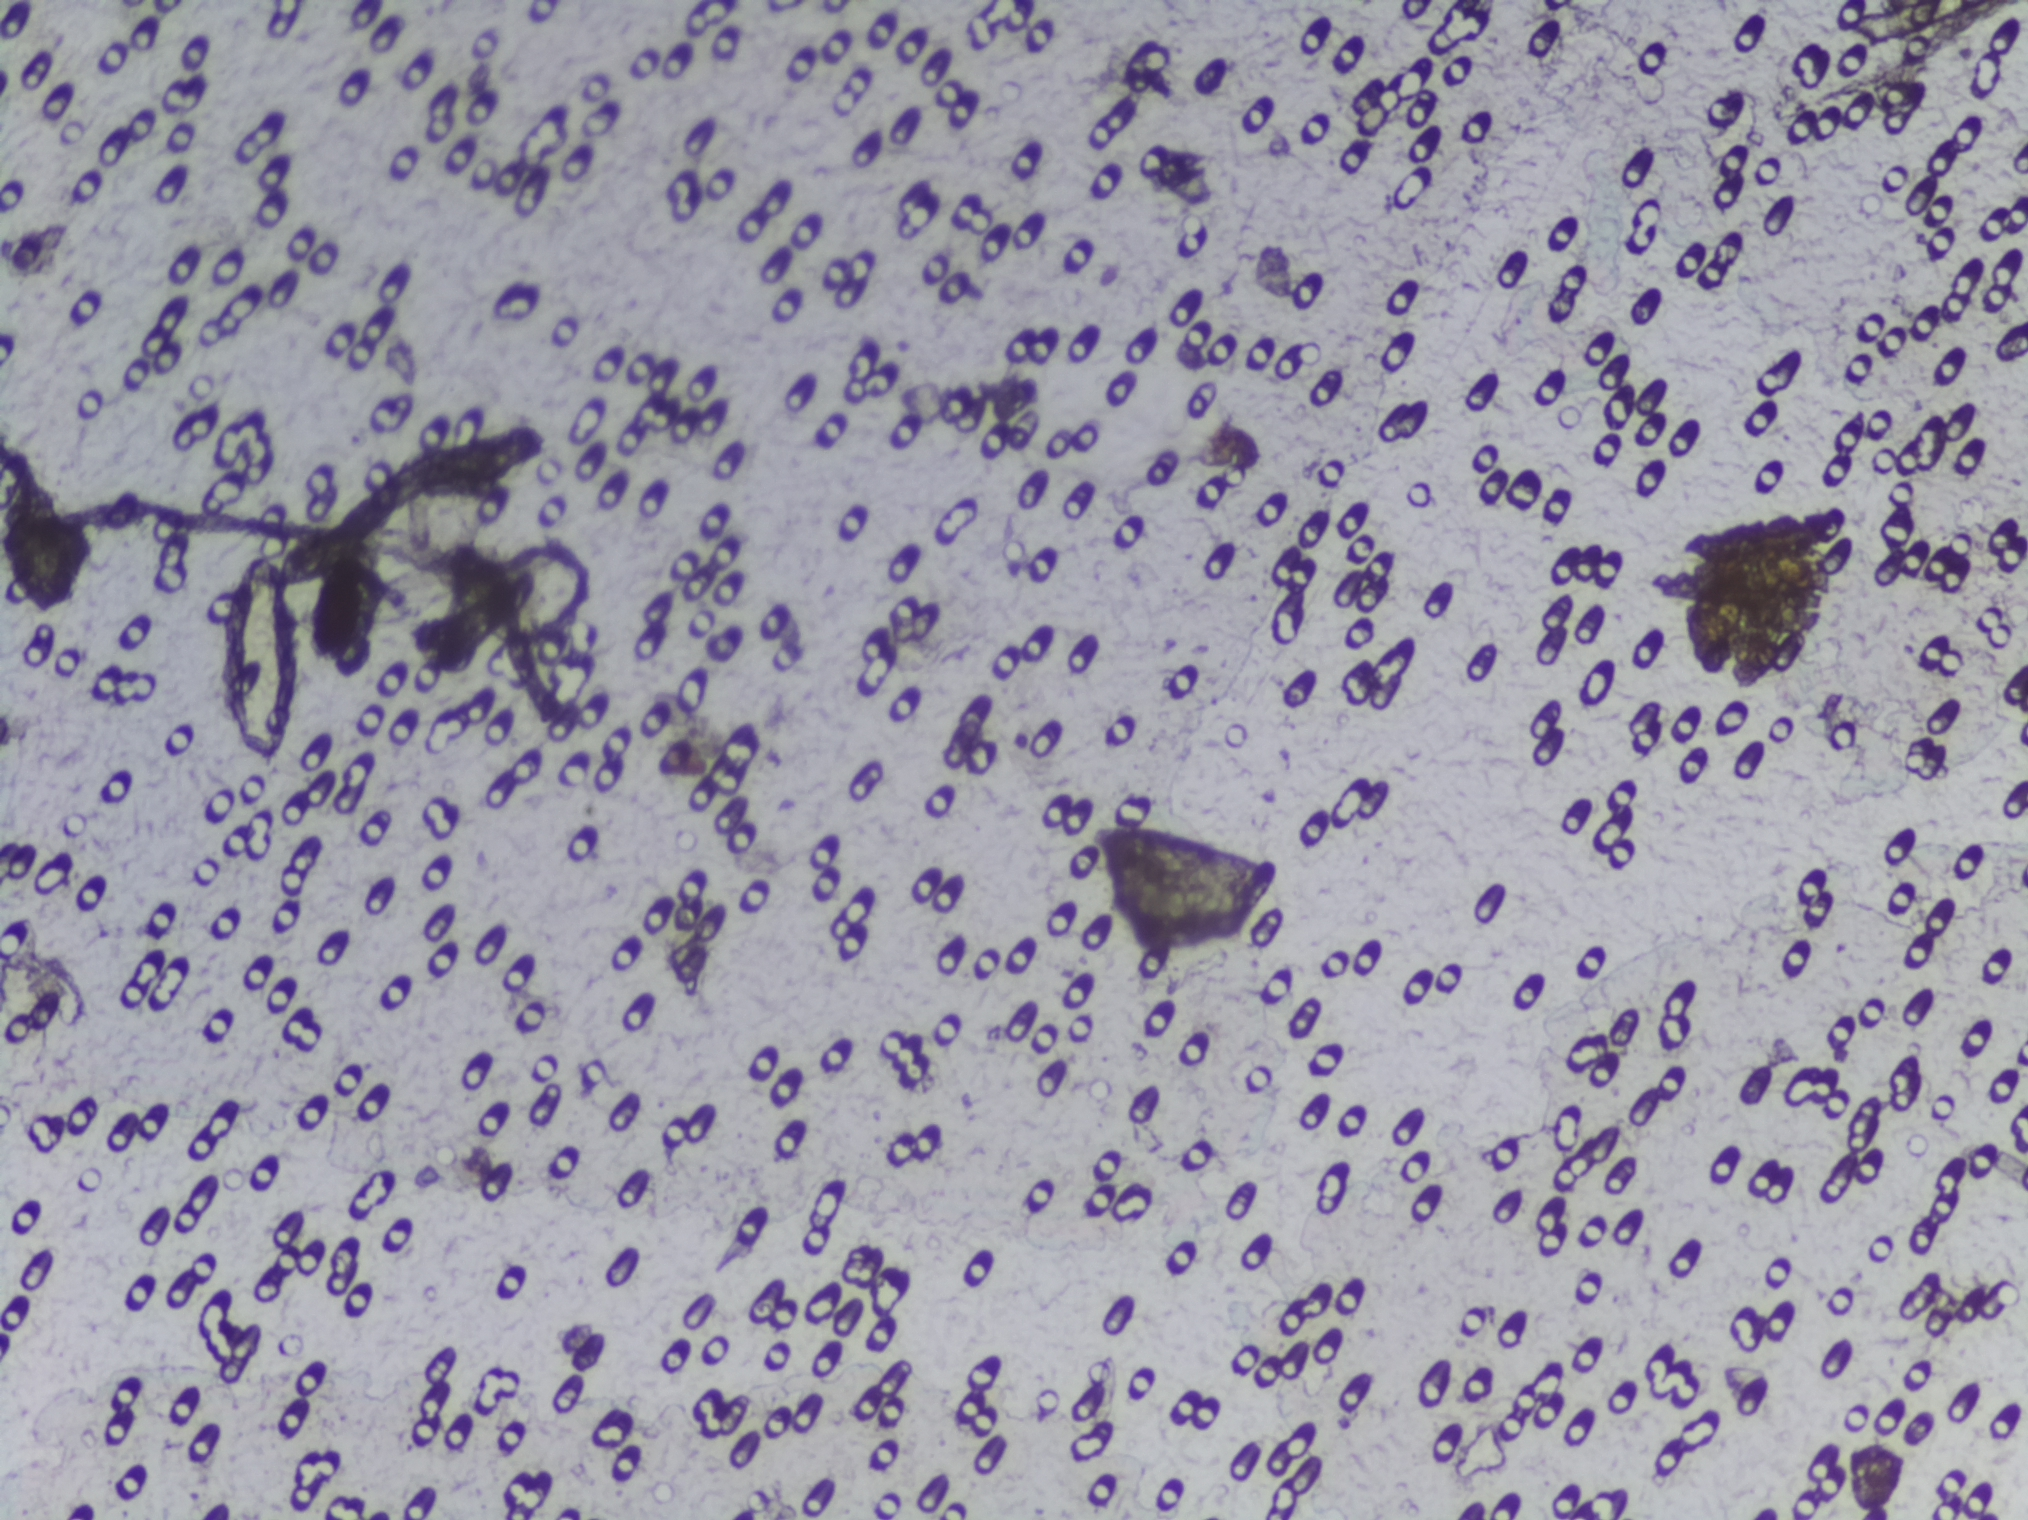
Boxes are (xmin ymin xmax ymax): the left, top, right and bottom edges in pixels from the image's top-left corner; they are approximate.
Schistosoma eggs are outlined in the expert annotation at (xmin=221 ymin=550 xmax=301 ymax=769). An outlined area can hold more than one egg.
Urine filter membrane photographed through a 4× microscope objective. The image covers about 1.5 × 1.1 mm of the membrane.